Urine filter membrane photographed through a 4× microscope objective. The image covers about 1.5 × 1.1 mm of the membrane.
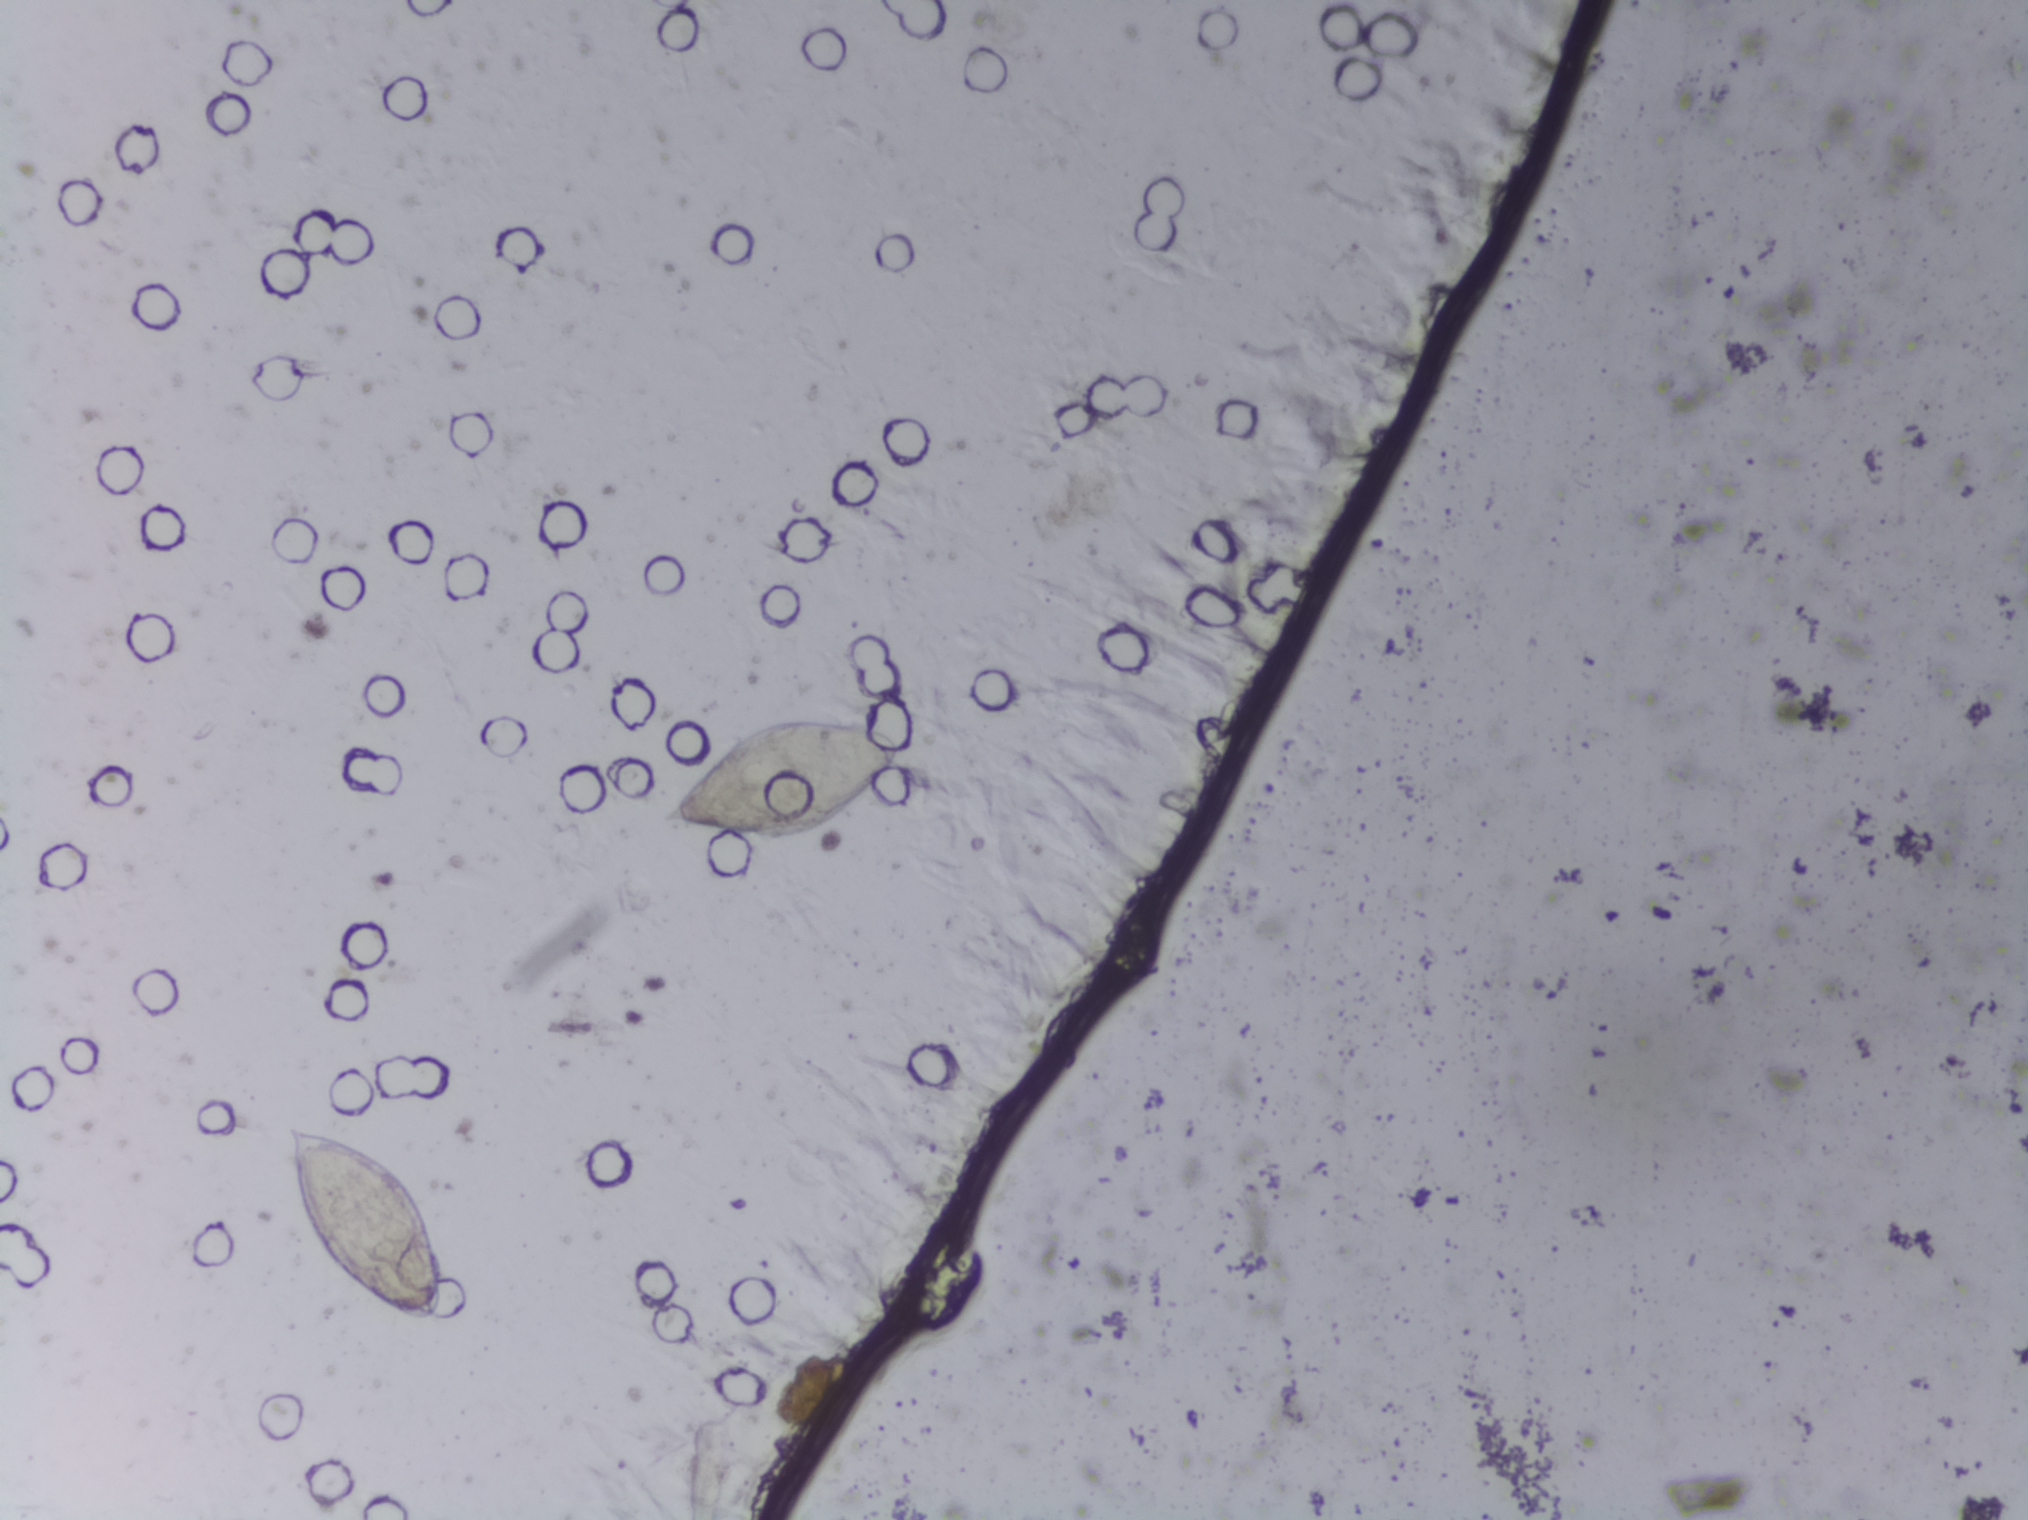
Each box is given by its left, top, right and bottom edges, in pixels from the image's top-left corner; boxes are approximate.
Areas outlined as Schistosoma eggs: (left=284, top=1118, right=448, bottom=1327); (left=637, top=708, right=907, bottom=846). A single outlined area may contain several eggs.